Urine filter membrane photographed through a 4× microscope objective. Field of view: about 1.5 mm wide and 1.1 mm high.
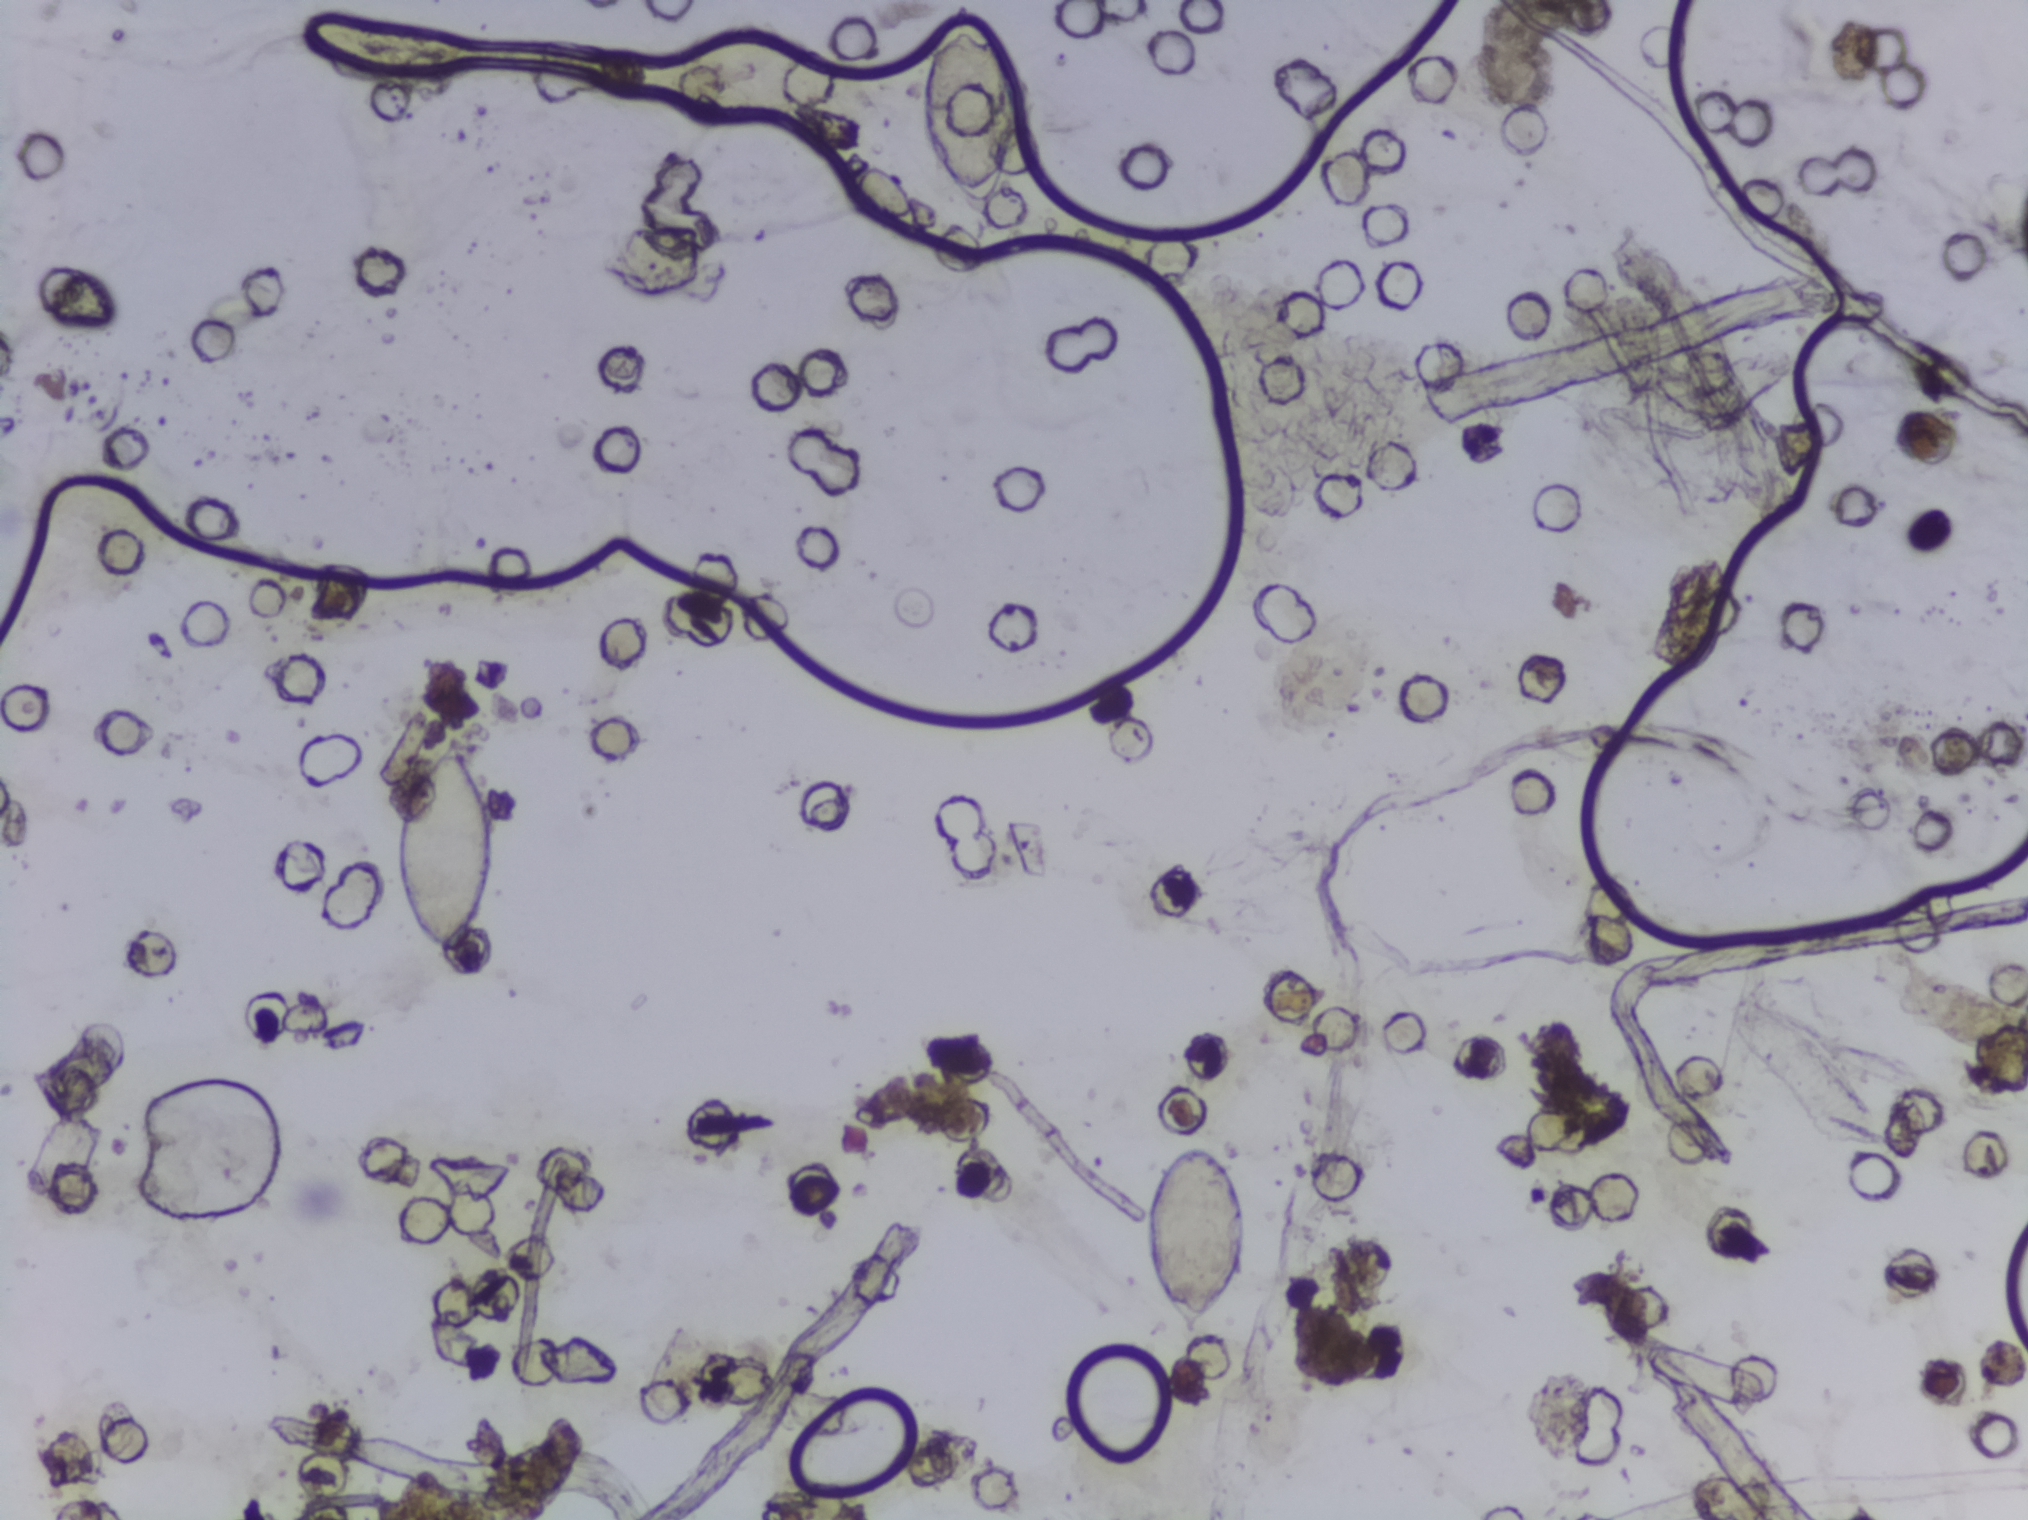
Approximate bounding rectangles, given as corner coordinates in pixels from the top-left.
Outlined Schistosoma egg areas, left to right:
1. (x1=391, y1=733, x2=498, y2=960)
2. (x1=917, y1=0, x2=1020, y2=212) (reaching the top edge of the frame)
3. (x1=1140, y1=1143, x2=1249, y2=1344)
Eggs that touch can end up inside the same outlined area.